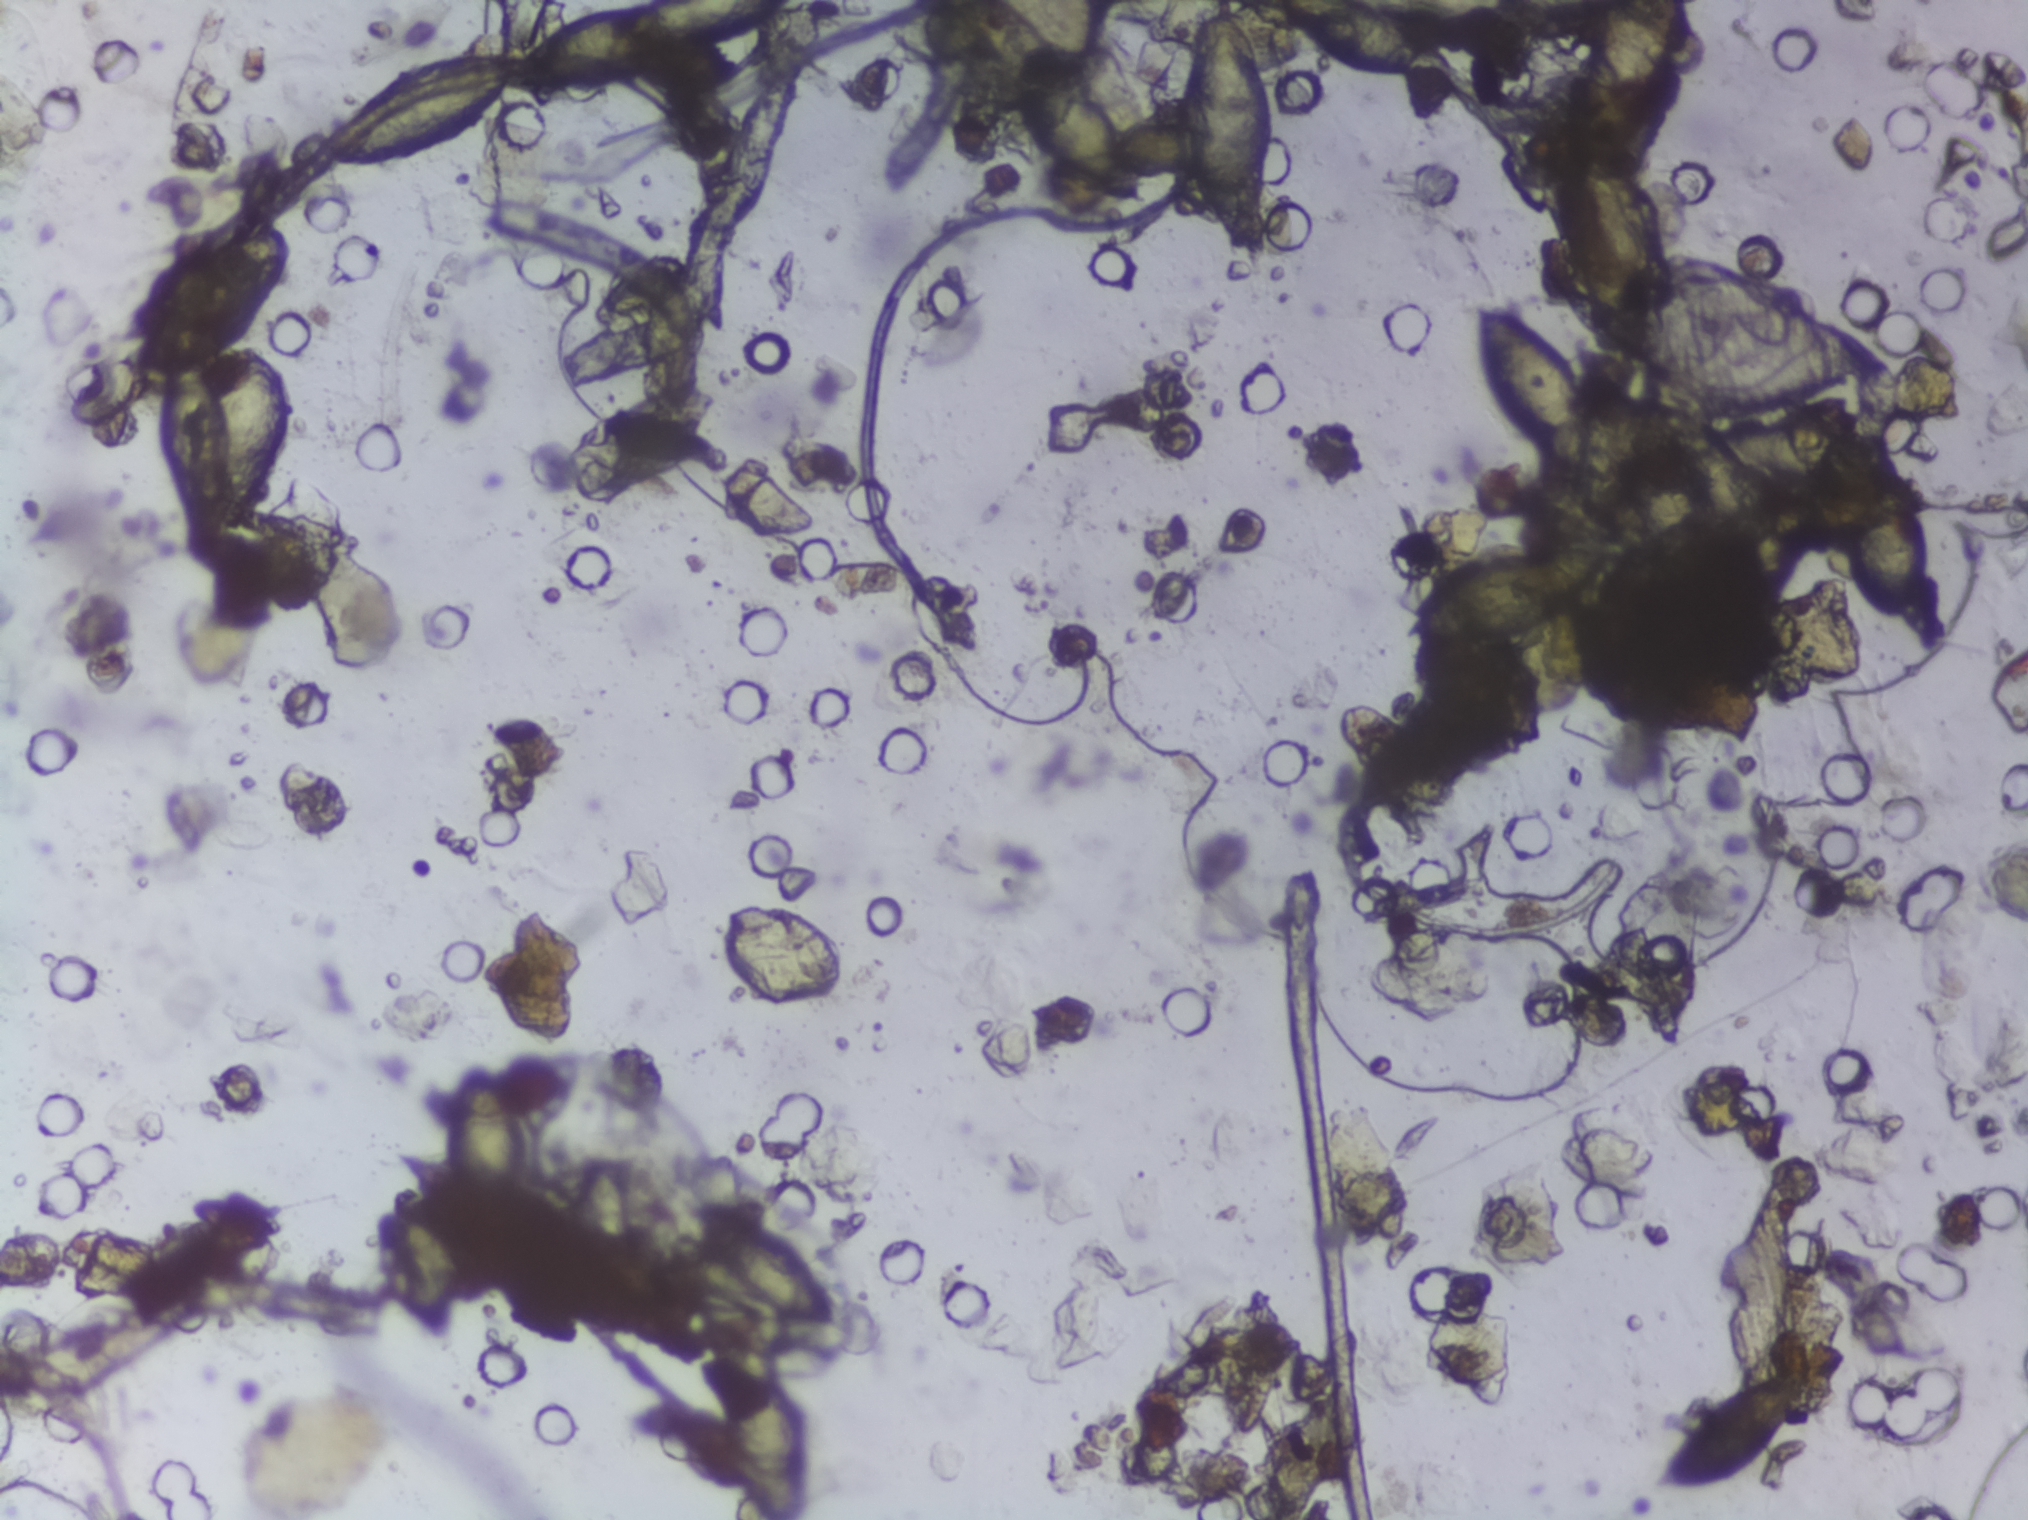
Urine filtration membrane under a 4× objective, photographed by an automated digital microscope. Field of view: about 1.5 mm wide and 1.1 mm high.
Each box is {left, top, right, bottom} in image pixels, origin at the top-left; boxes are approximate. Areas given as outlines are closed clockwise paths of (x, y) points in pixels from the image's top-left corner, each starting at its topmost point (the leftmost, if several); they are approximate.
Outlined Schistosoma egg areas, left to right:
1. box {135, 222, 300, 546}
2. outline (633, 0), (793, 1), (774, 25), (726, 49), (680, 54), (637, 80), (565, 97), (528, 97), (512, 86), (480, 123), (431, 155), (371, 170), (334, 163), (315, 148), (325, 125), (381, 73), (475, 48), (502, 48), (514, 56), (552, 25) (reaching the top edge of the frame)
3. box {374, 1190, 458, 1344}
4. box {443, 1057, 523, 1216}
5. box {564, 1147, 640, 1332}
6. box {664, 1195, 857, 1519} (reaching the bottom edge of the frame)
7. box {1002, 46, 1147, 203}
8. box {1167, 9, 1286, 258}
9. box {1270, 0, 1443, 72} (reaching the top edge of the frame)
10. box {1394, 543, 1609, 646}
11. box {1473, 298, 1605, 480}
12. box {1655, 1377, 1798, 1494}
13. box {1835, 441, 1930, 628}
A single outlined area may contain several eggs. Any one outlined egg may, rarely, be S. mansoni rather than S. haematobium.